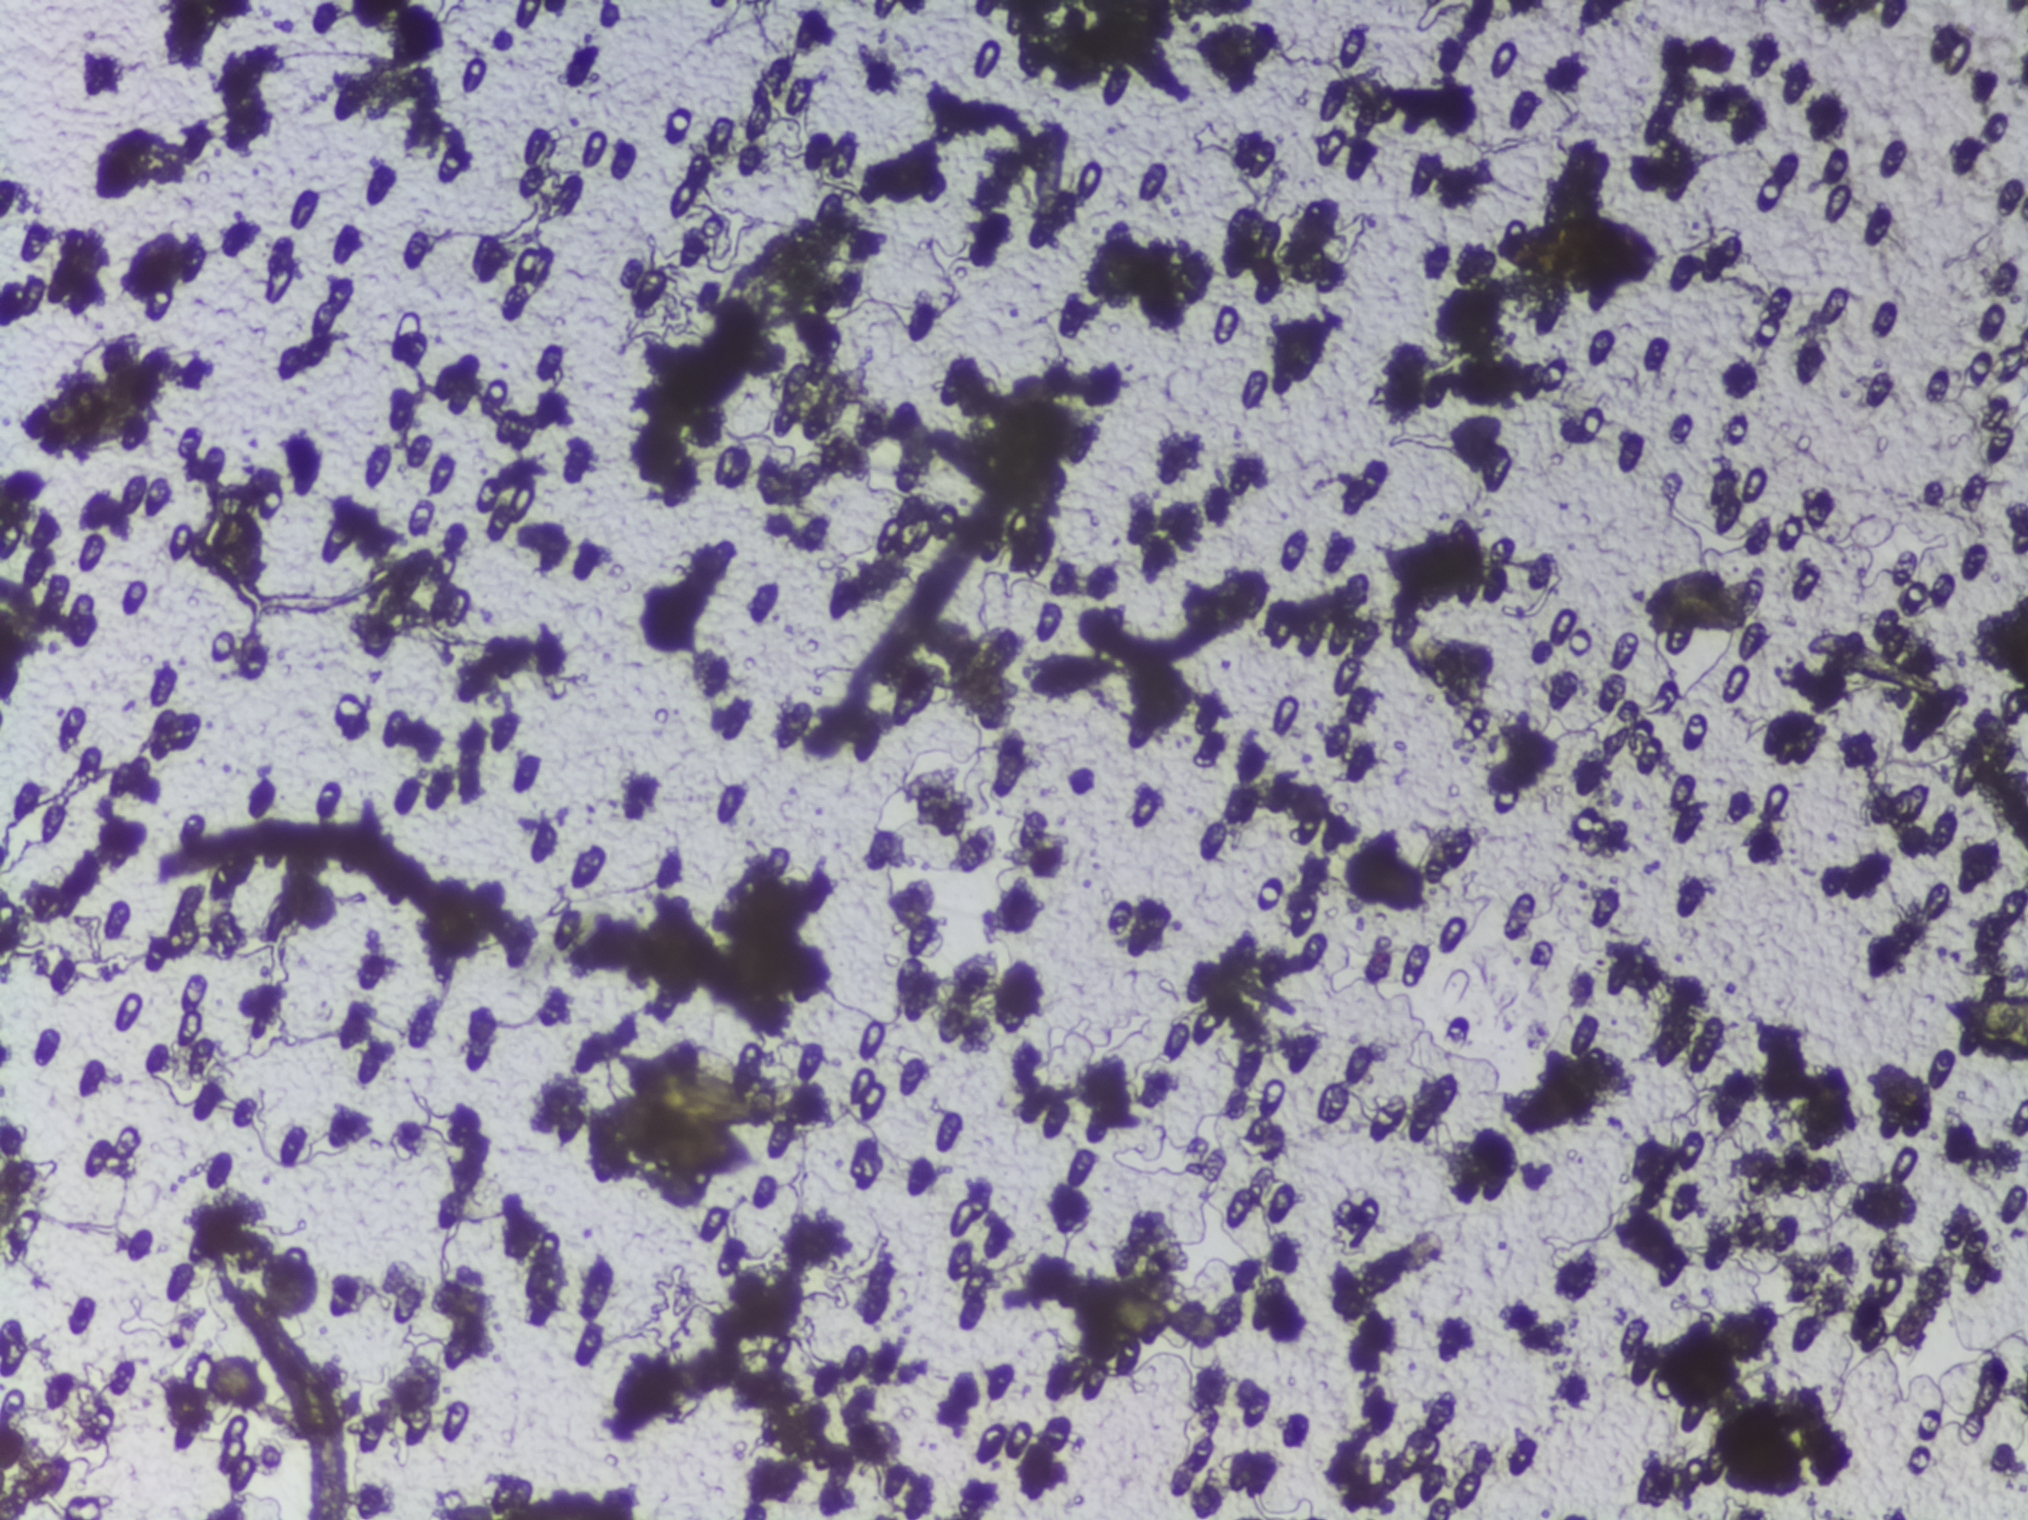
Photomicrograph of a urine filtration membrane, 4× objective.
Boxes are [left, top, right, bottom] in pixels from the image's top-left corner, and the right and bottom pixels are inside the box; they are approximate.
{"schistosoma_egg_areas_xyxy_px": [[585, 1045, 780, 1176], [1486, 214, 1659, 291], [1941, 995, 2027, 1064]]} Area 3 reaches the right edge of the frame.
About 1.0% of the image's pixels are marked (the marked pixels themselves, not the boxes around them). An outlined area can hold more than one egg.